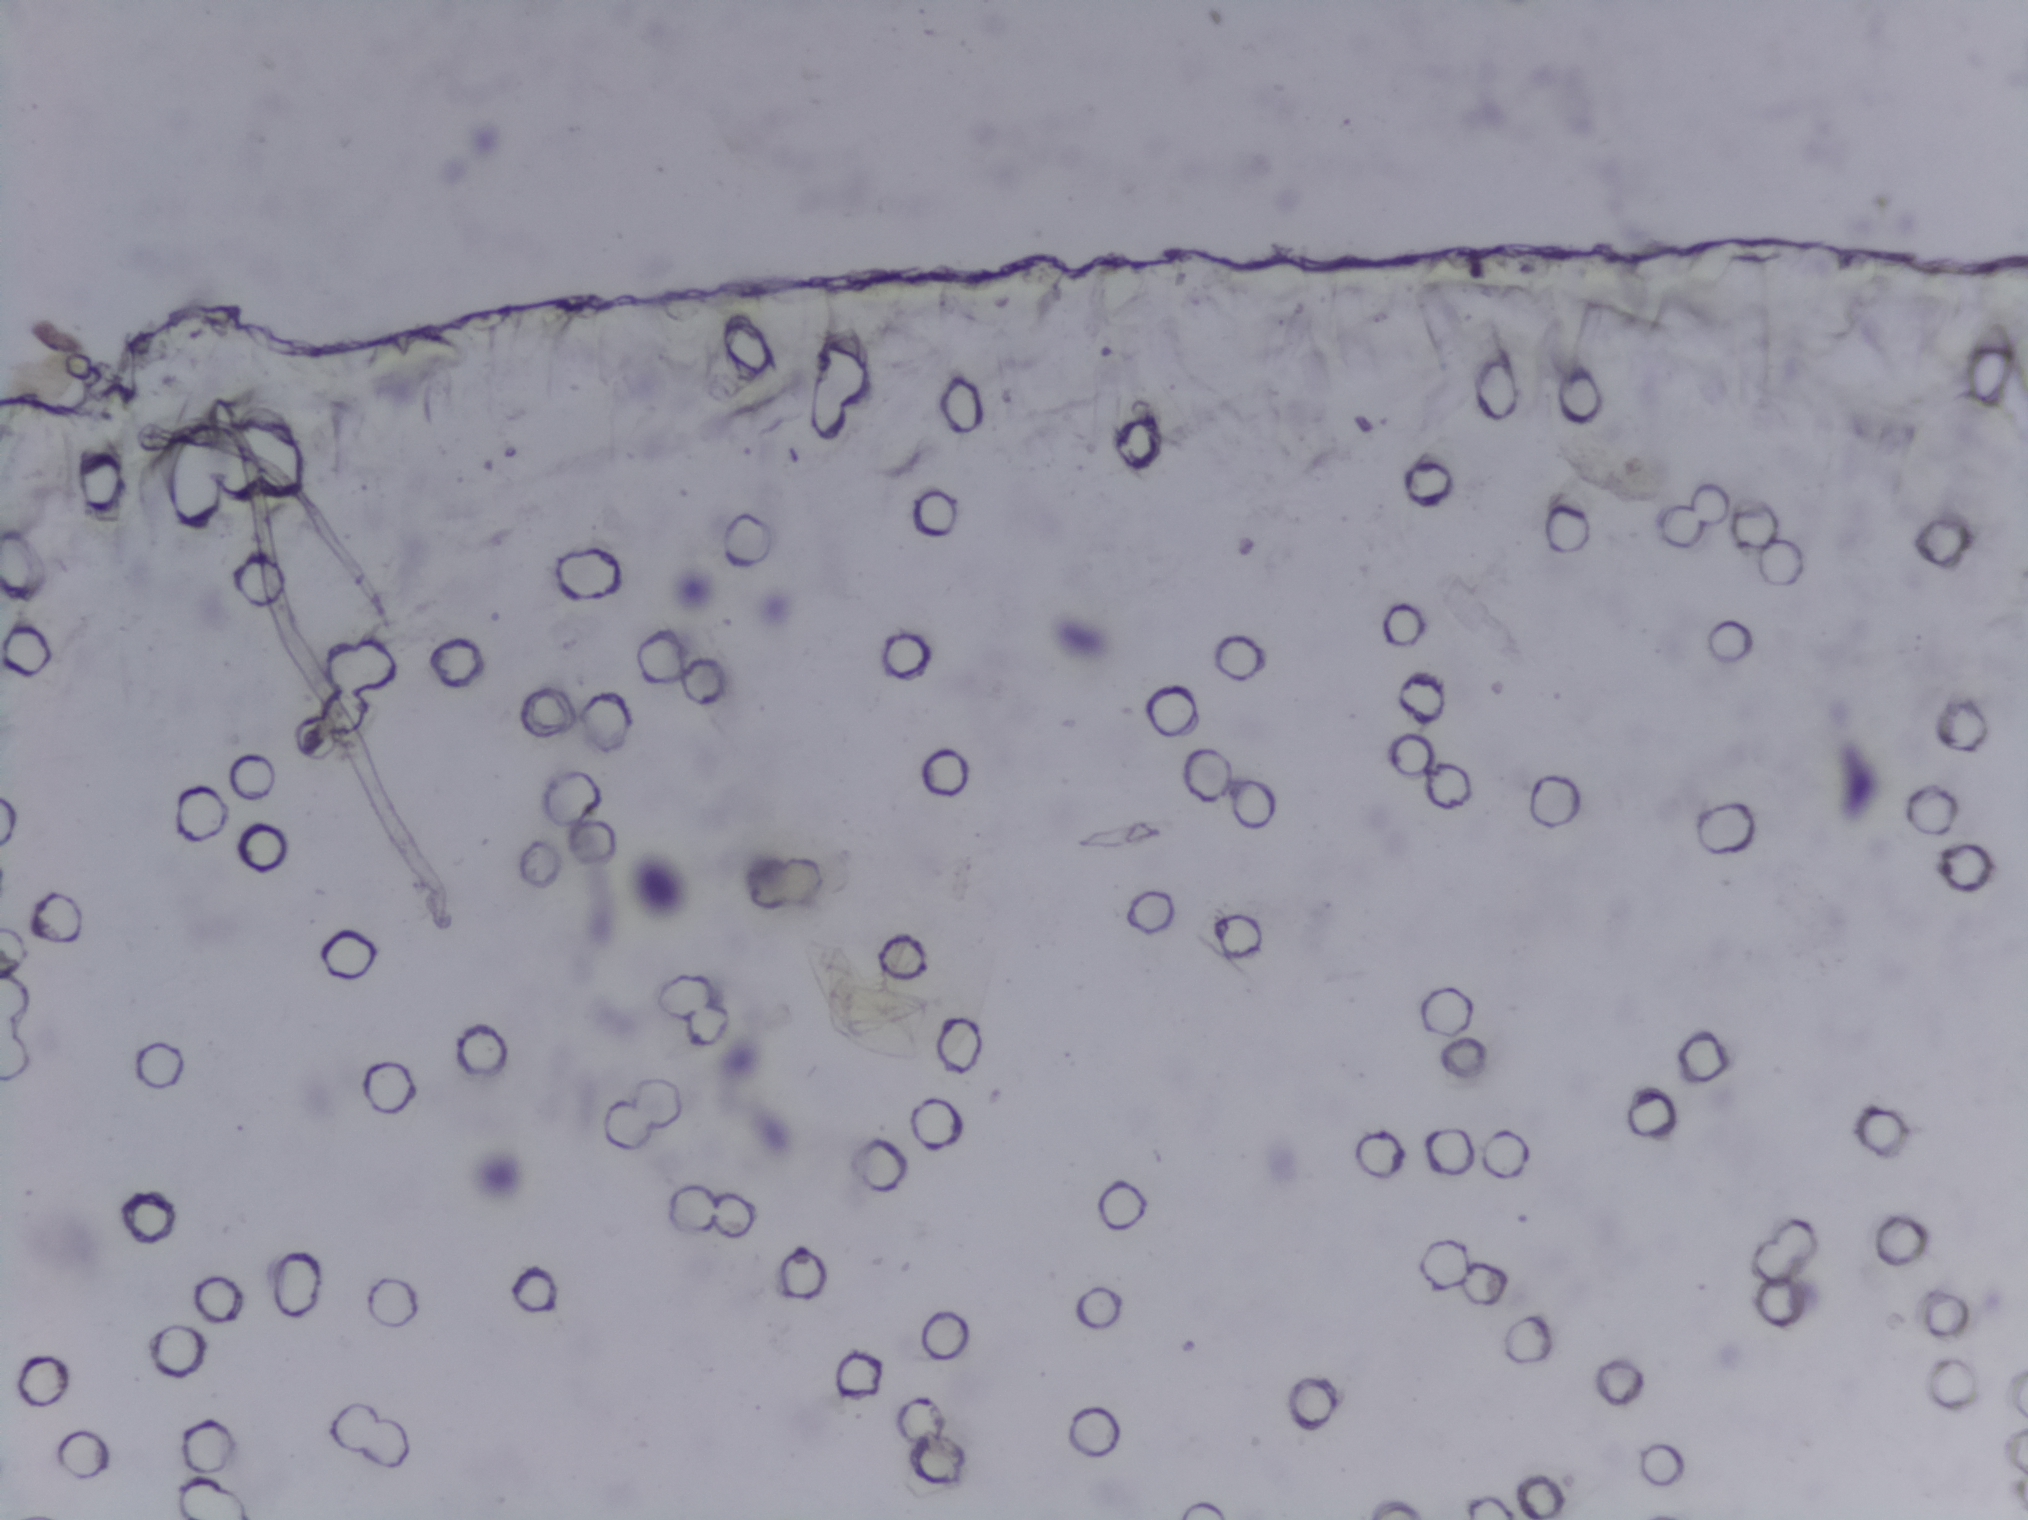
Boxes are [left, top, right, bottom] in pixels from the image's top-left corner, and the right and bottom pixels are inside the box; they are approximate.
No Schistosoma egg is outlined in this image's expert annotation.
Urine filtration membrane under a 4× objective, photographed by an automated digital microscope. The image covers about 1.5 × 1.1 mm of the membrane.